Urine filter membrane photographed through a 4× microscope objective.
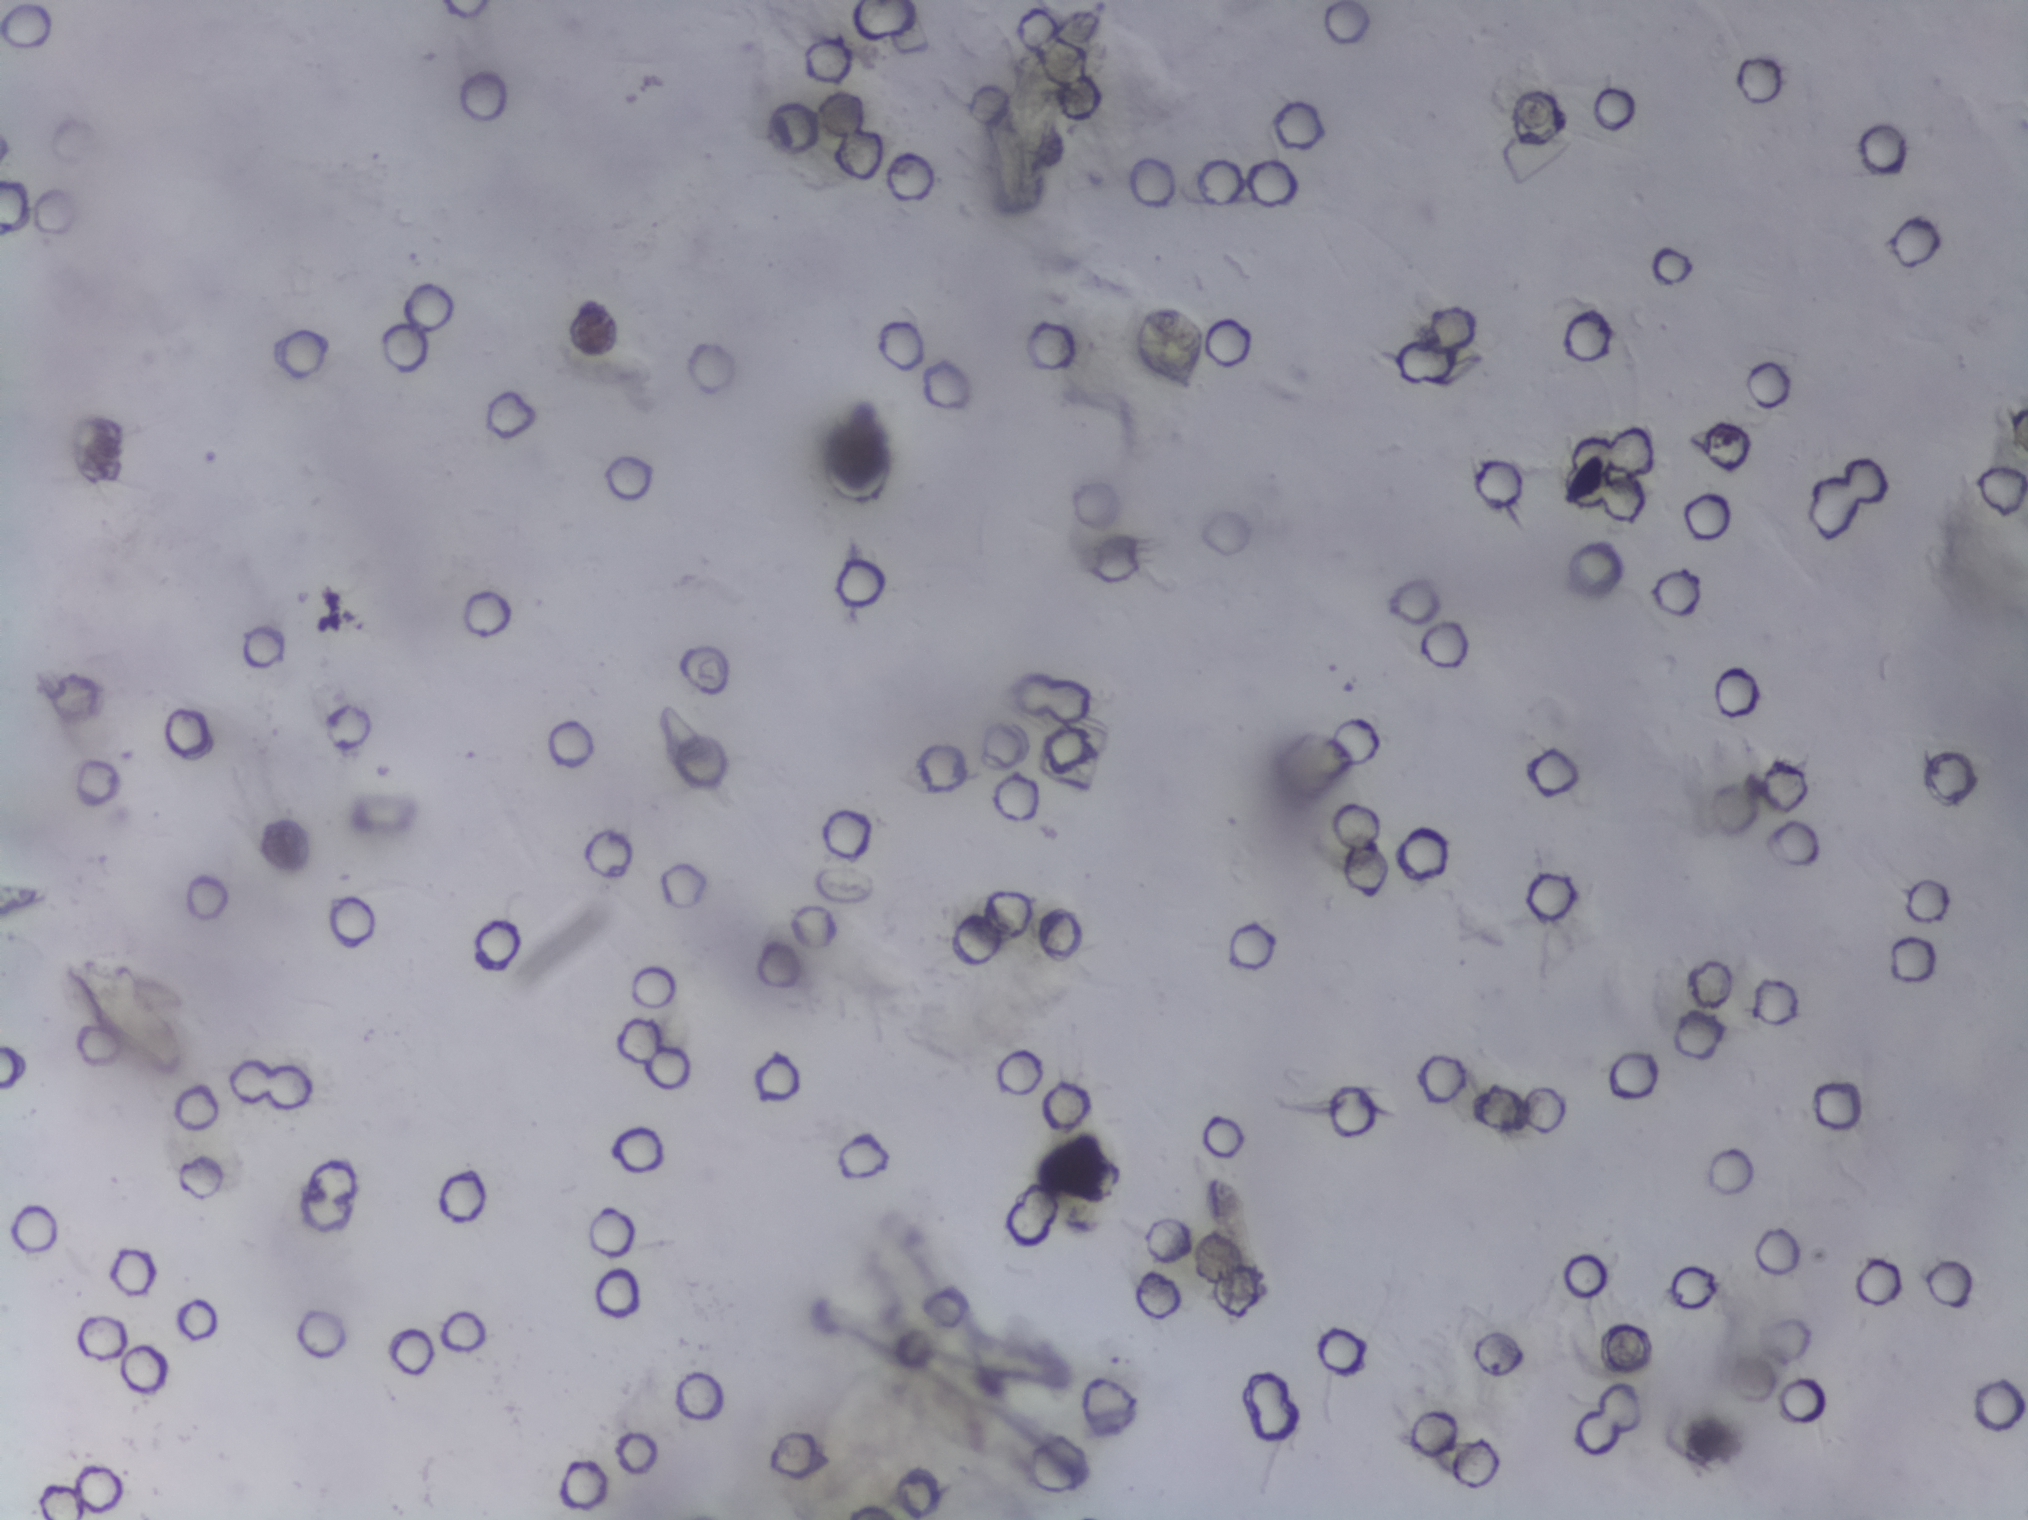
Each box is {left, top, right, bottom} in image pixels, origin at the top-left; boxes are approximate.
The expert annotation marks no Schistosoma egg in this field of view.